Urine filtration membrane under a 4× objective, photographed by an automated digital microscope. Field of view: about 1.5 mm wide and 1.1 mm high.
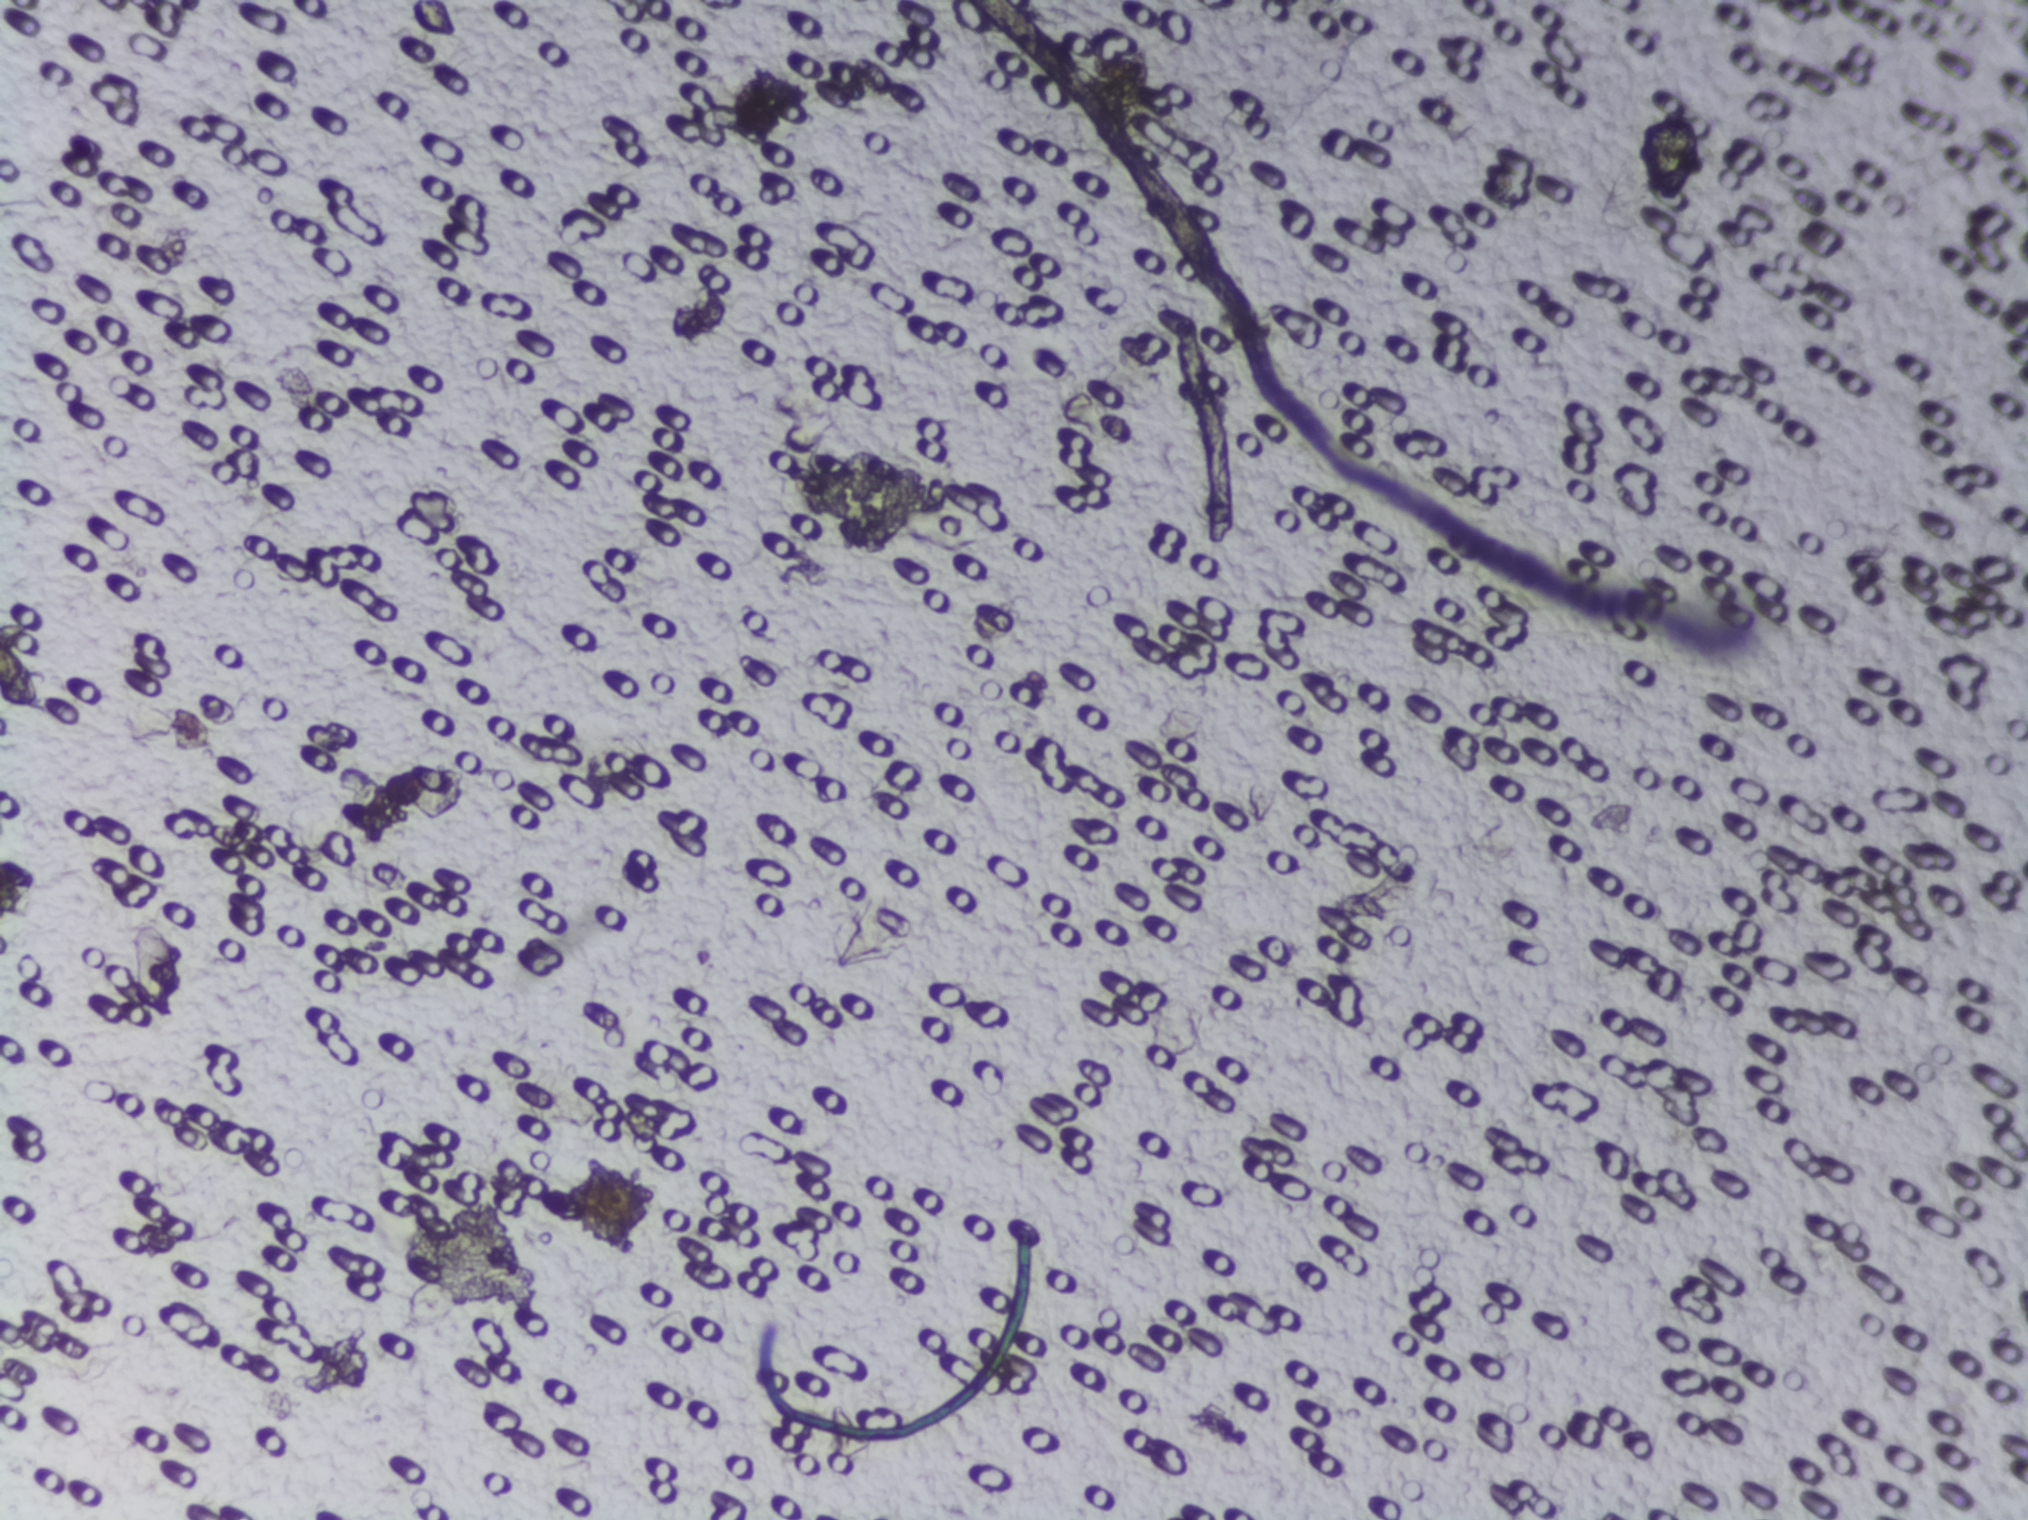
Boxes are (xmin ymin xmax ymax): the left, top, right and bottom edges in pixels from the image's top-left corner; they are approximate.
Schistosoma eggs are outlined in the expert annotation at (xmin=1633 ymin=94 xmax=1705 ymax=206). The marked pixels themselves, not the box around them, cover about 0.2% of the image. Eggs that touch can end up inside the same outlined area.